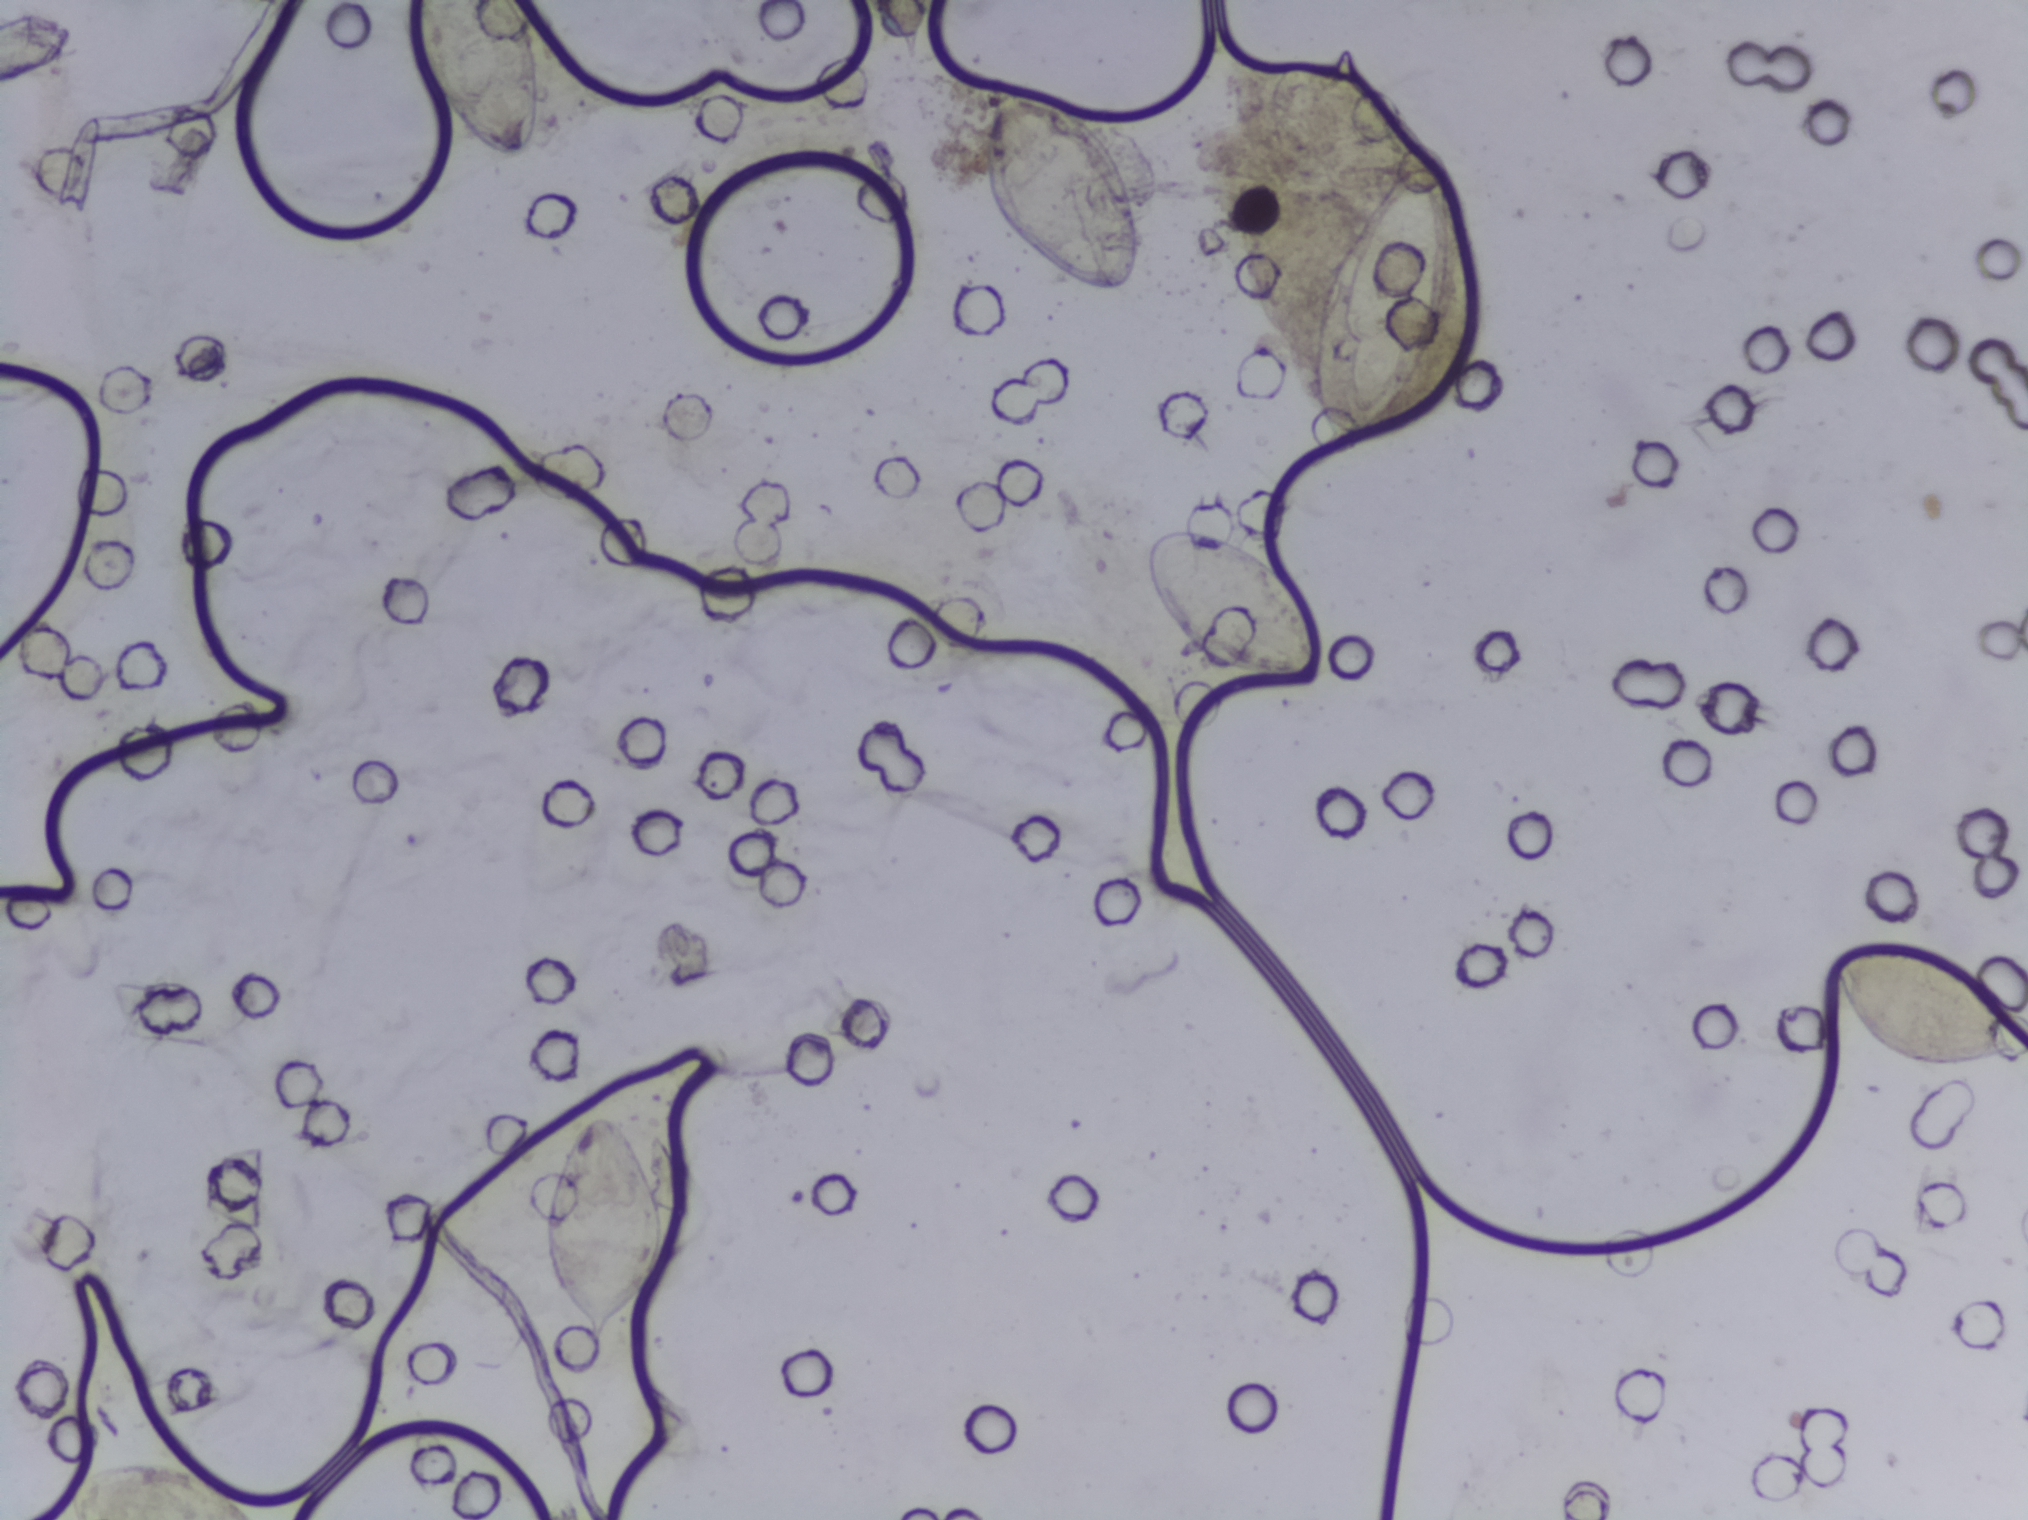
Urine filter membrane photographed through a 4× microscope objective.
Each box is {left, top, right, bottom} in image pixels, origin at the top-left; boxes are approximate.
Areas outlined as Schistosoma eggs: {63, 1458, 253, 1519} (reaching the bottom edge of the frame); {408, 0, 540, 162} (reaching the top edge of the frame); {542, 1115, 667, 1350}; {977, 81, 1142, 293}; {1145, 528, 1320, 684}; {1313, 163, 1455, 439}; {1836, 945, 2027, 1069} (reaching the right edge of the frame). The marked pixels themselves, not the boxes around them, cover about 4.4% of the image. A single outlined area may contain several eggs. Any one outlined egg may, rarely, be S. mansoni rather than S. haematobium.